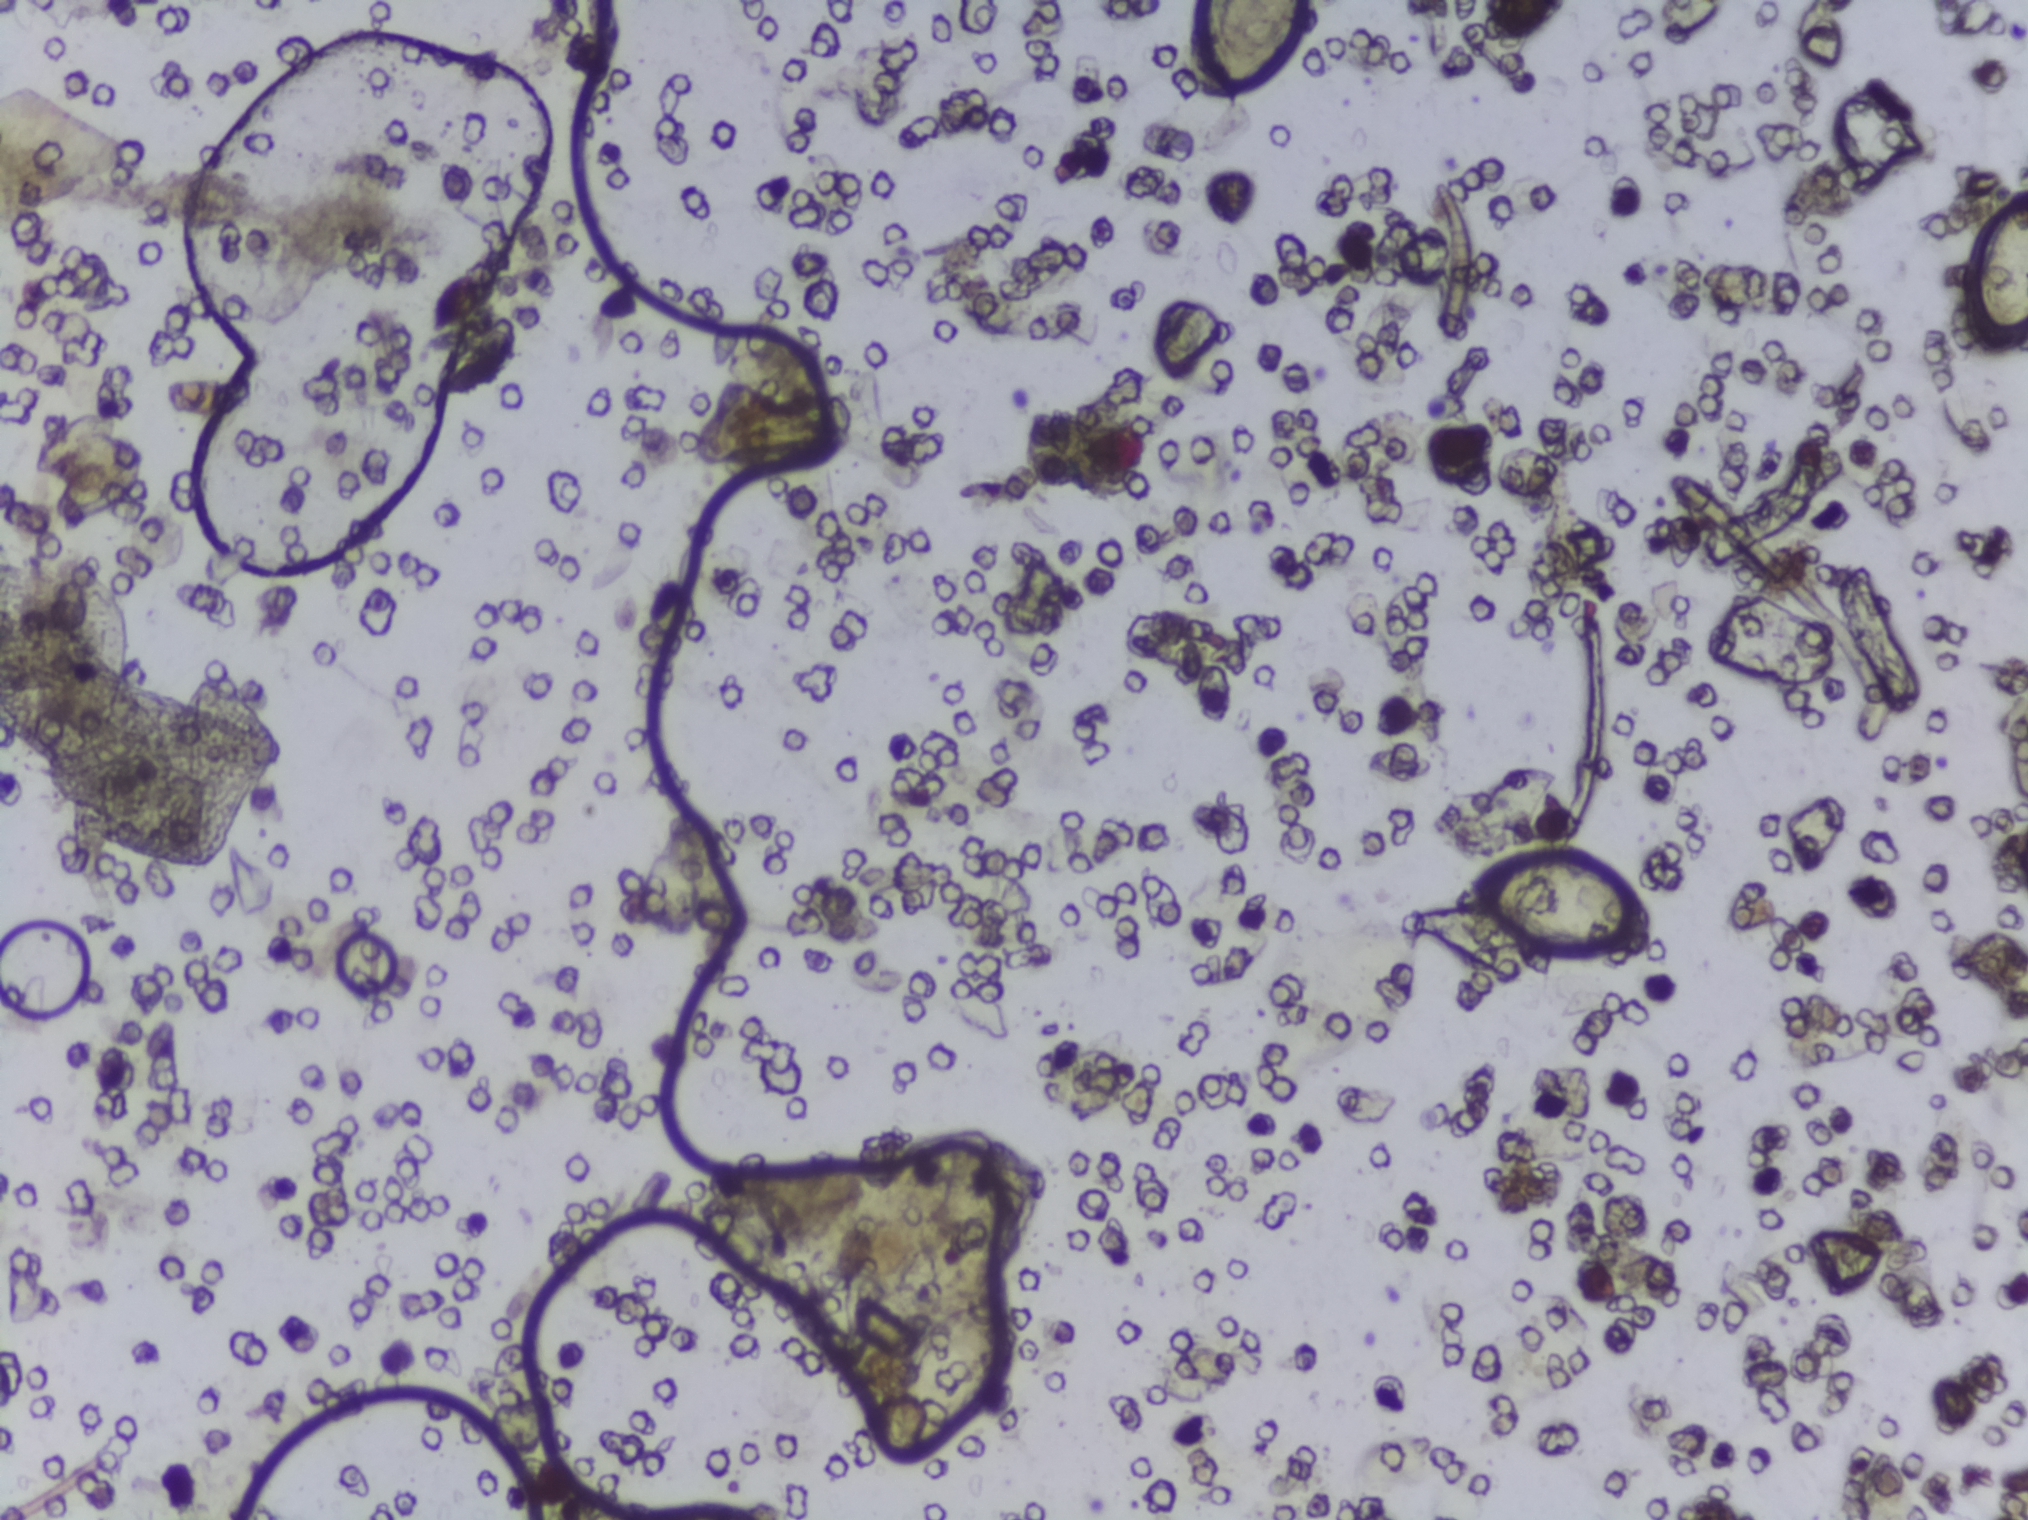
Photograph from an automated digital microscope: urine filter membrane, 4× objective. The image covers about 1.5 × 1.1 mm of the membrane.
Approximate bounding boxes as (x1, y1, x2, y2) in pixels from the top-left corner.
Schistosoma eggs are outlined in the expert annotation at (892, 1297, 1005, 1452); (1200, 0, 1308, 110) (reaching the top edge of the frame); (1466, 857, 1650, 955); (1974, 189, 2027, 356) (reaching the right edge of the frame) (left to right). The marked pixels themselves, not the boxes around them, cover about 1.3% of the image. An outlined area can hold more than one egg.